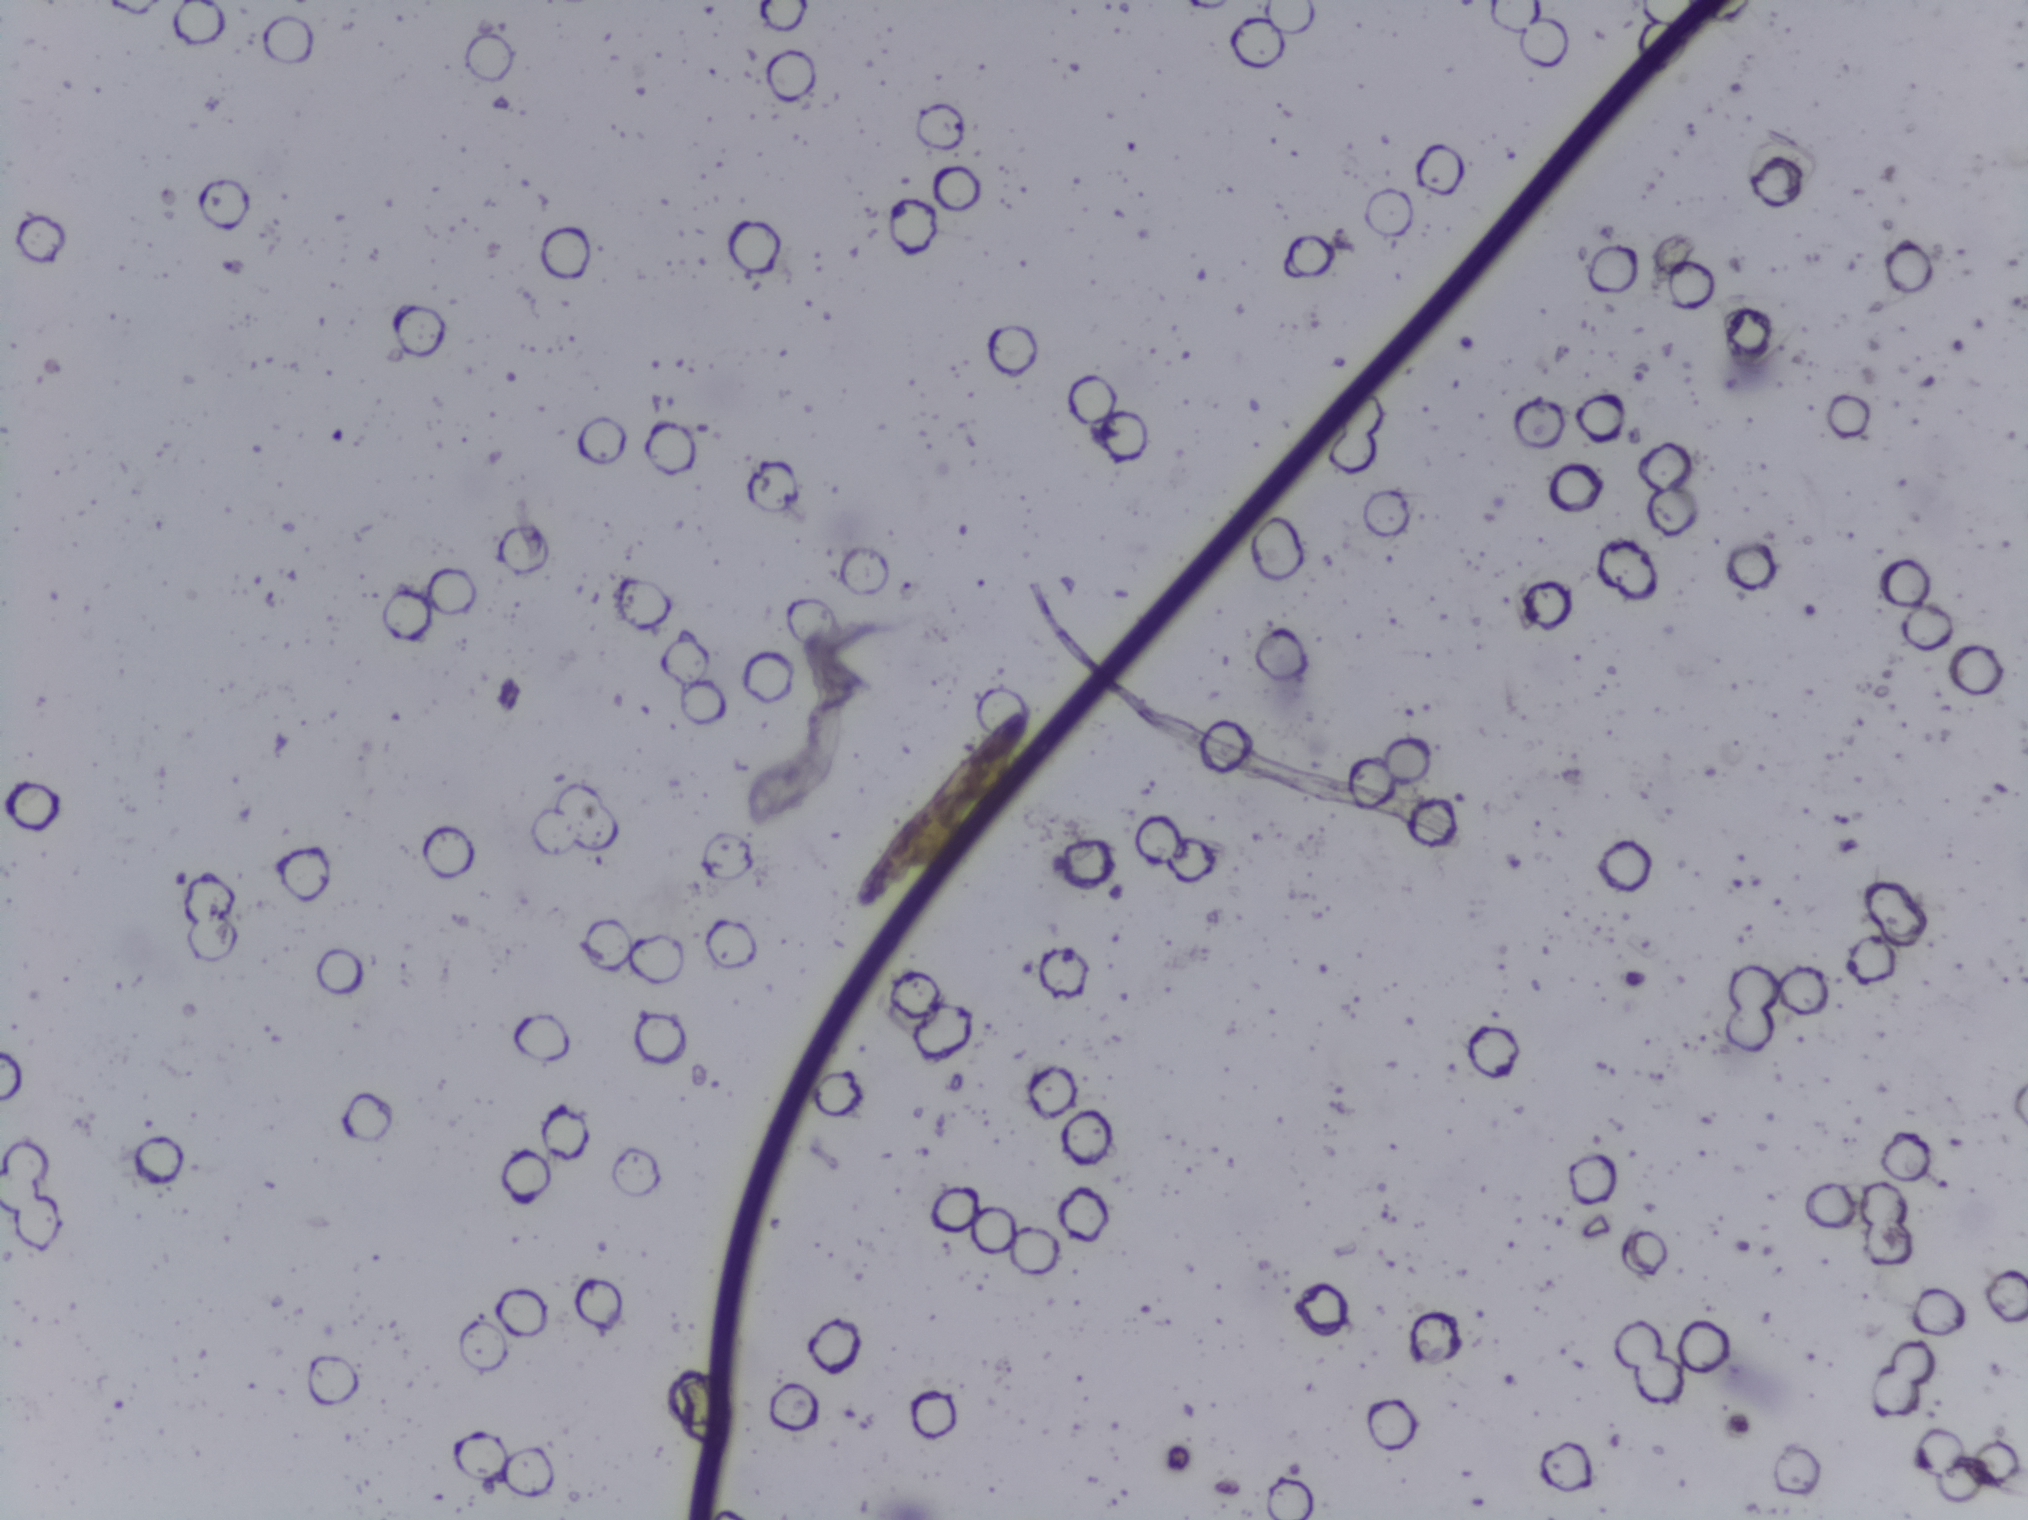
Photograph from an automated digital microscope: urine filter membrane, 4× objective.
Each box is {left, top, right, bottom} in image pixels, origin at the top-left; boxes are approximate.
The expert annotation outlines no Schistosoma egg in this image.